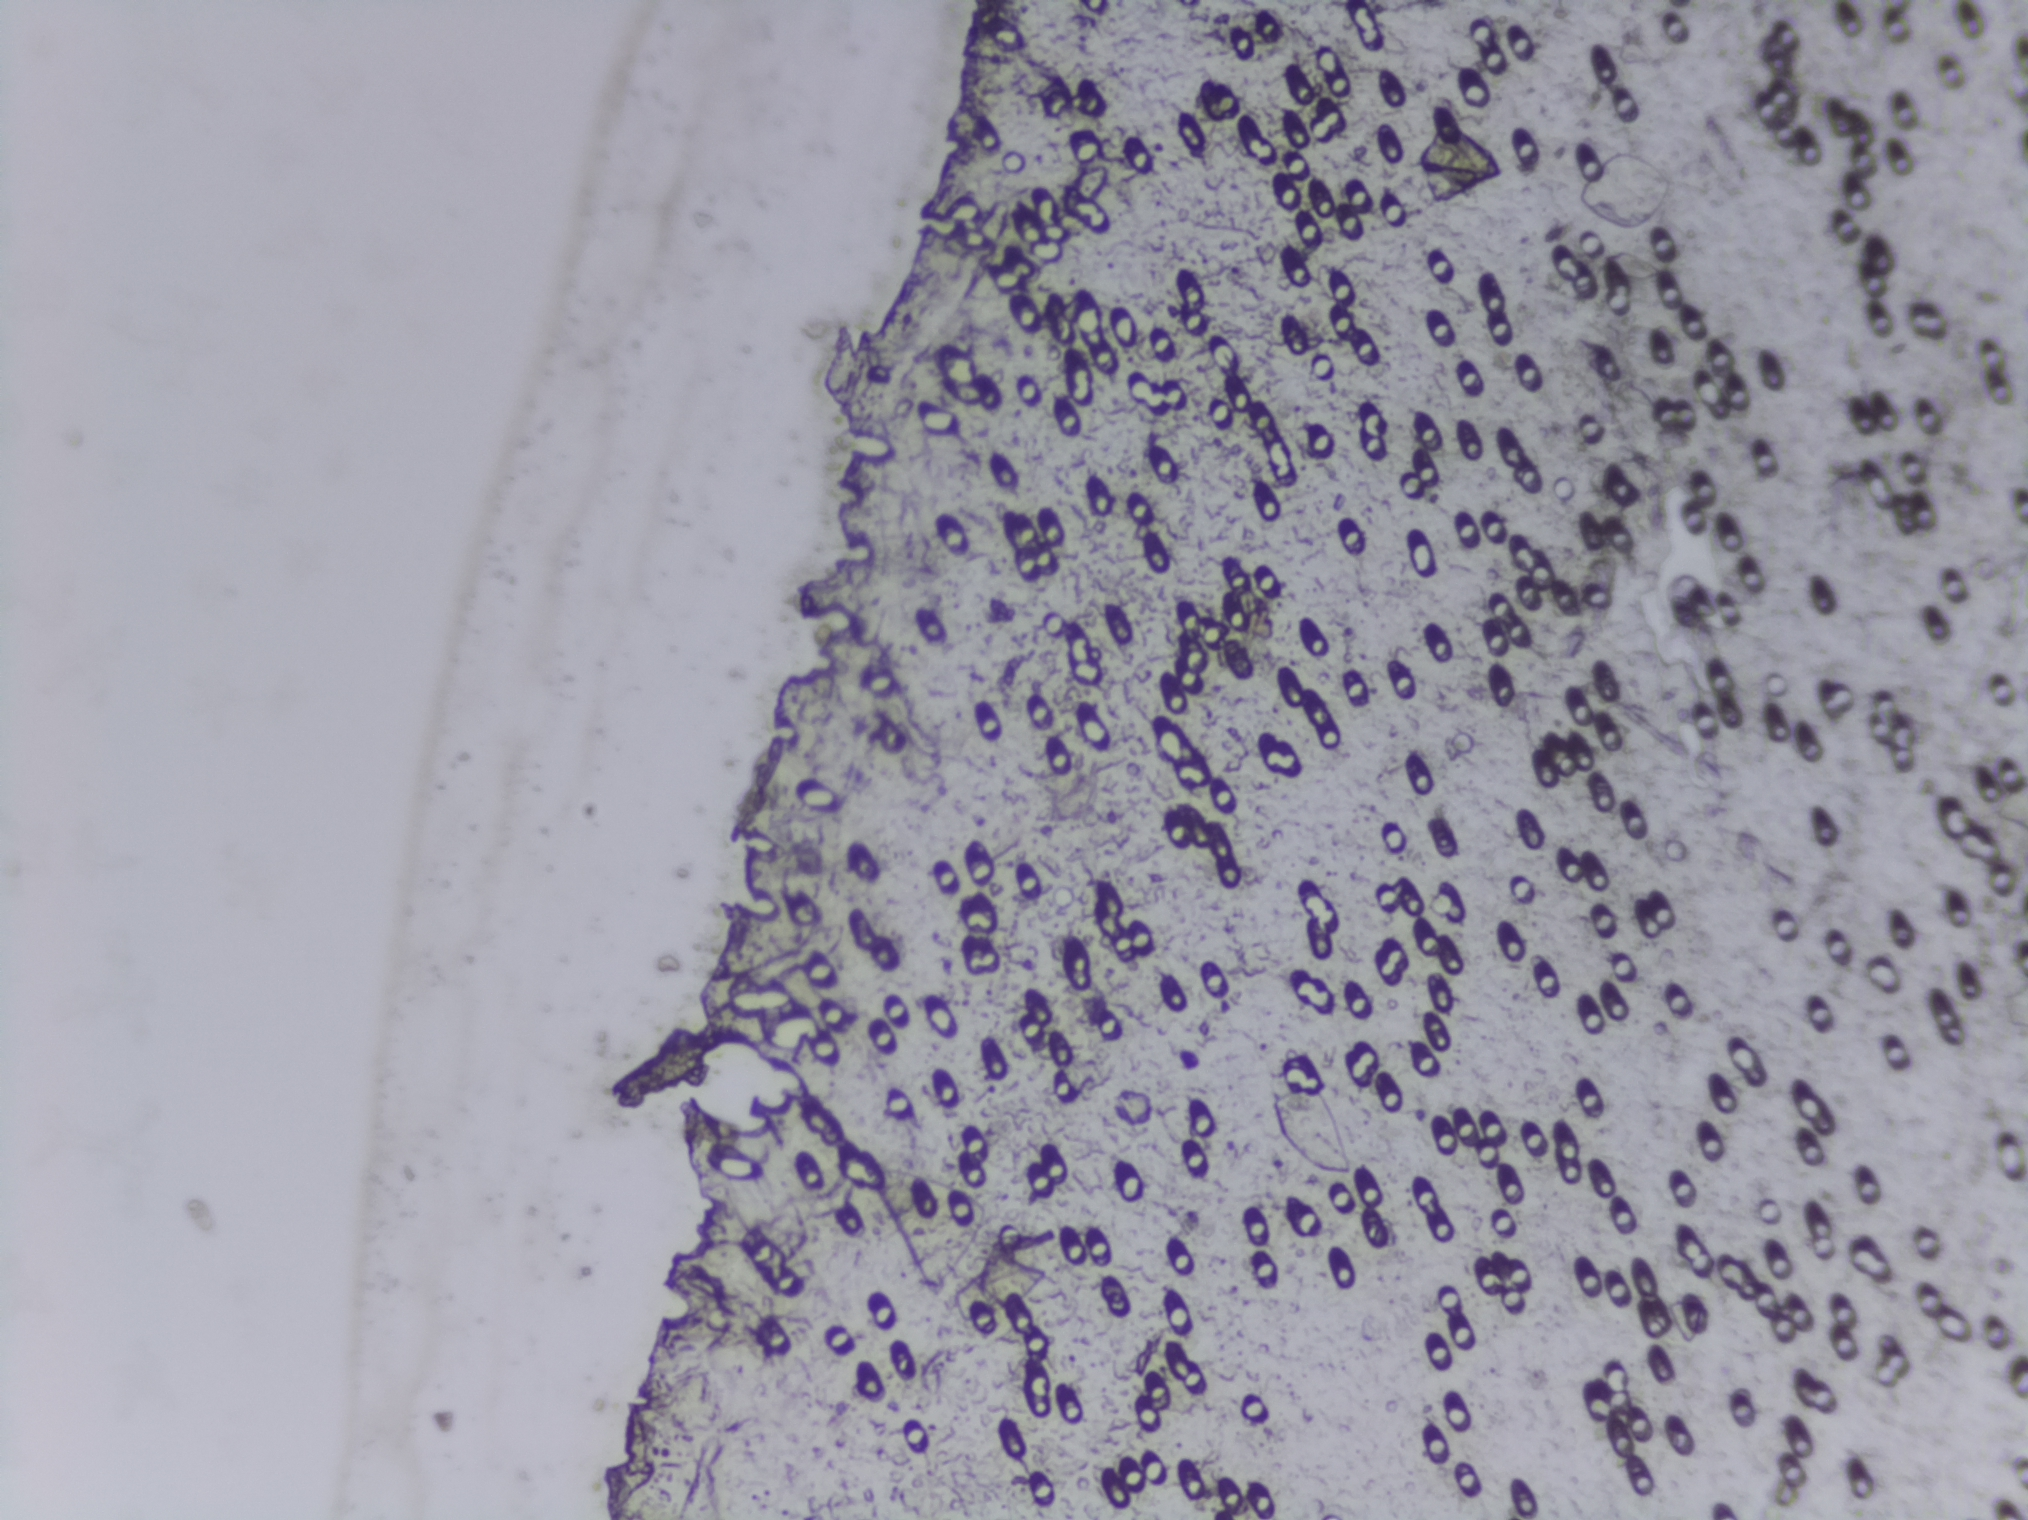
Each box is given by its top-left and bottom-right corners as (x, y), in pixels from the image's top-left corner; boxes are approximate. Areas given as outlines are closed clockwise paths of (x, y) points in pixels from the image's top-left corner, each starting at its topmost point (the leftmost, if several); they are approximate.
The expert annotation marks no Schistosoma egg in this field of view.
Microscope photograph (4× objective) of a membrane that a urine sample was filtered through. Field of view: about 1.5 mm wide and 1.1 mm high.